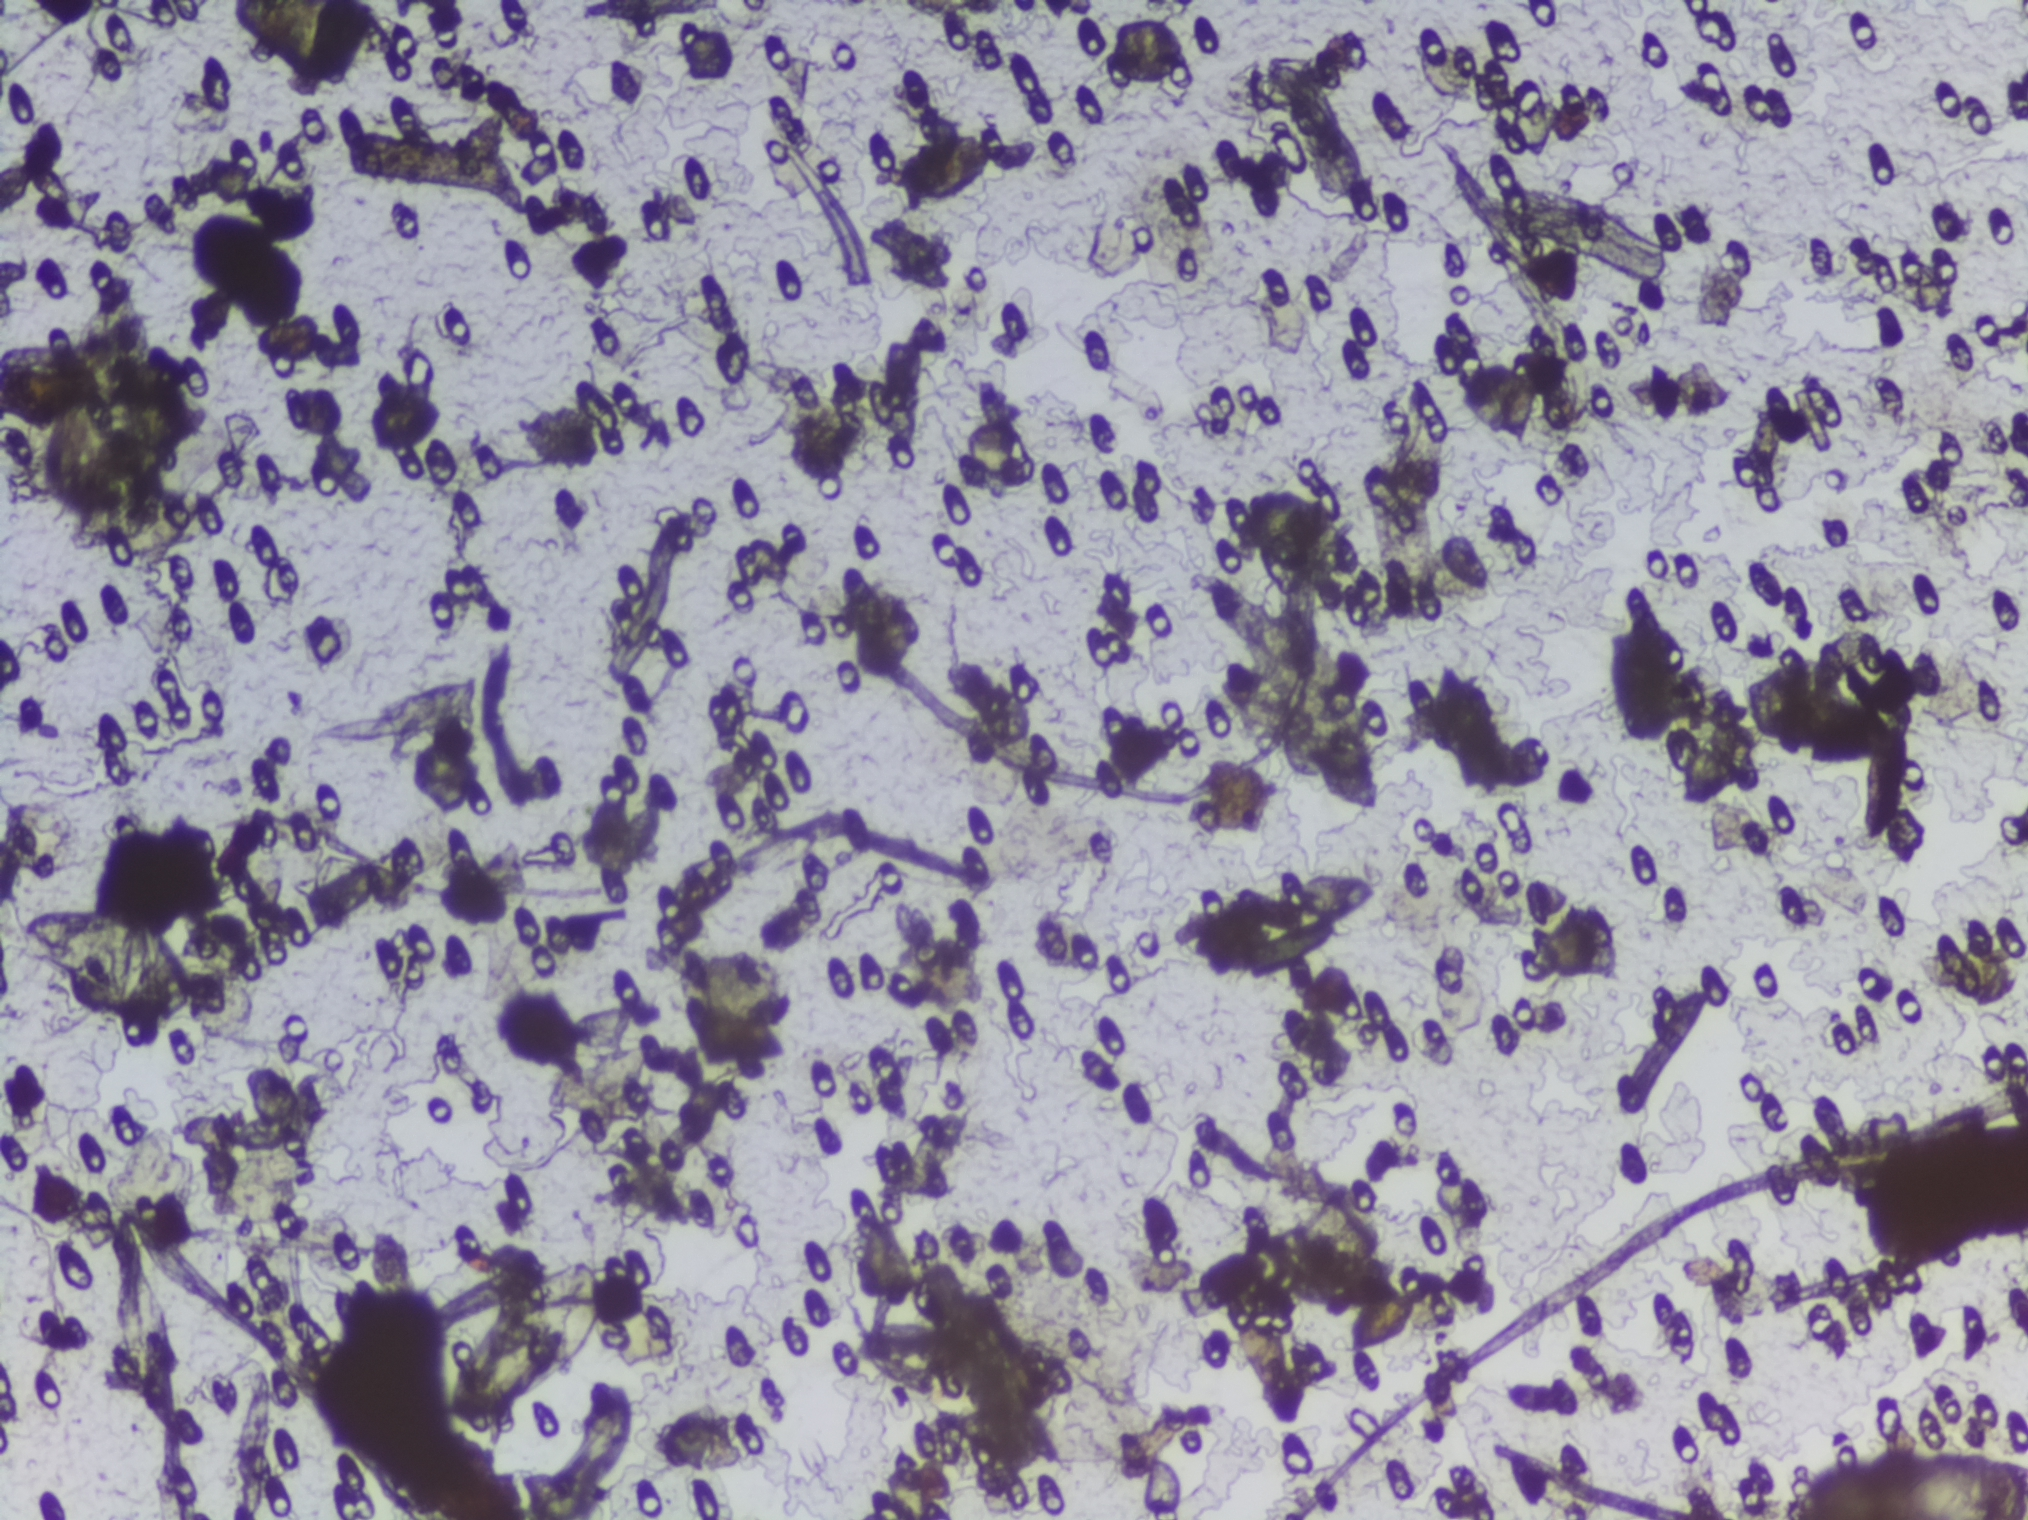
Microscope photograph (4× objective) of a membrane that a urine sample was filtered through.
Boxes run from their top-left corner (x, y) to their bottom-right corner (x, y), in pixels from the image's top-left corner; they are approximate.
Schistosoma eggs, outlined areas: (26, 898) to (191, 1021); (434, 1256) to (612, 1424). Eggs that touch can end up inside the same outlined area.